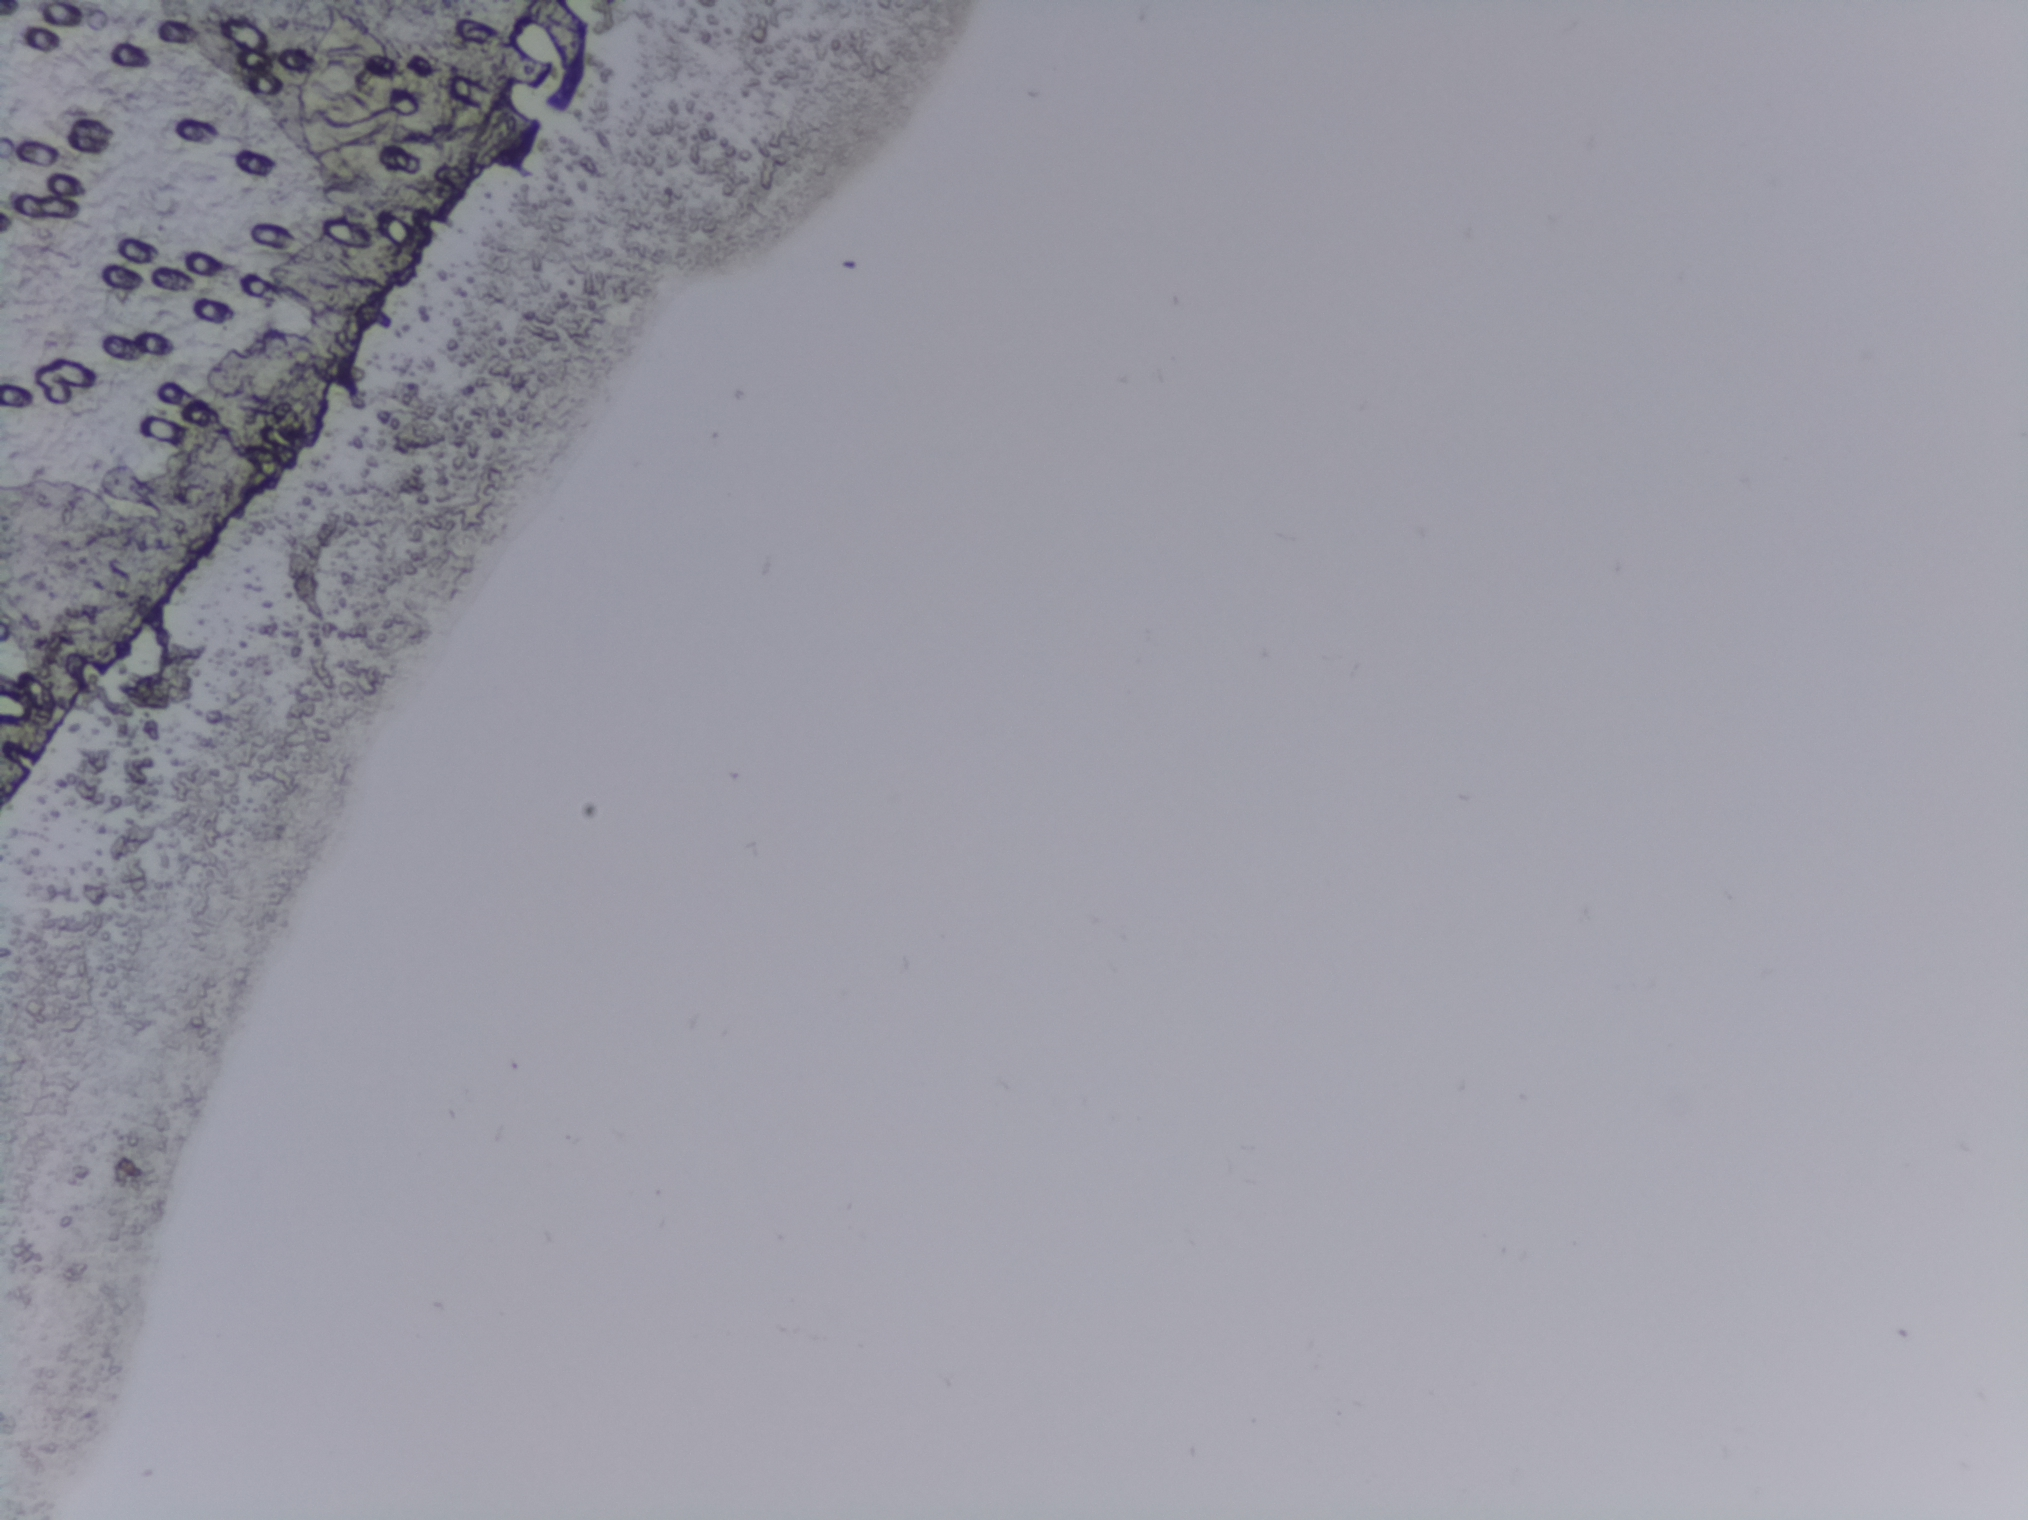
Photograph from an automated digital microscope: urine filter membrane, 4× objective. The image covers about 1.5 × 1.1 mm of the membrane.
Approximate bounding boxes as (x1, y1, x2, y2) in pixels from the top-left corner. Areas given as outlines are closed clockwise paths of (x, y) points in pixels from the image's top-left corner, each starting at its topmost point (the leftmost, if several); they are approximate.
The expert annotation outlines no Schistosoma egg in this image.